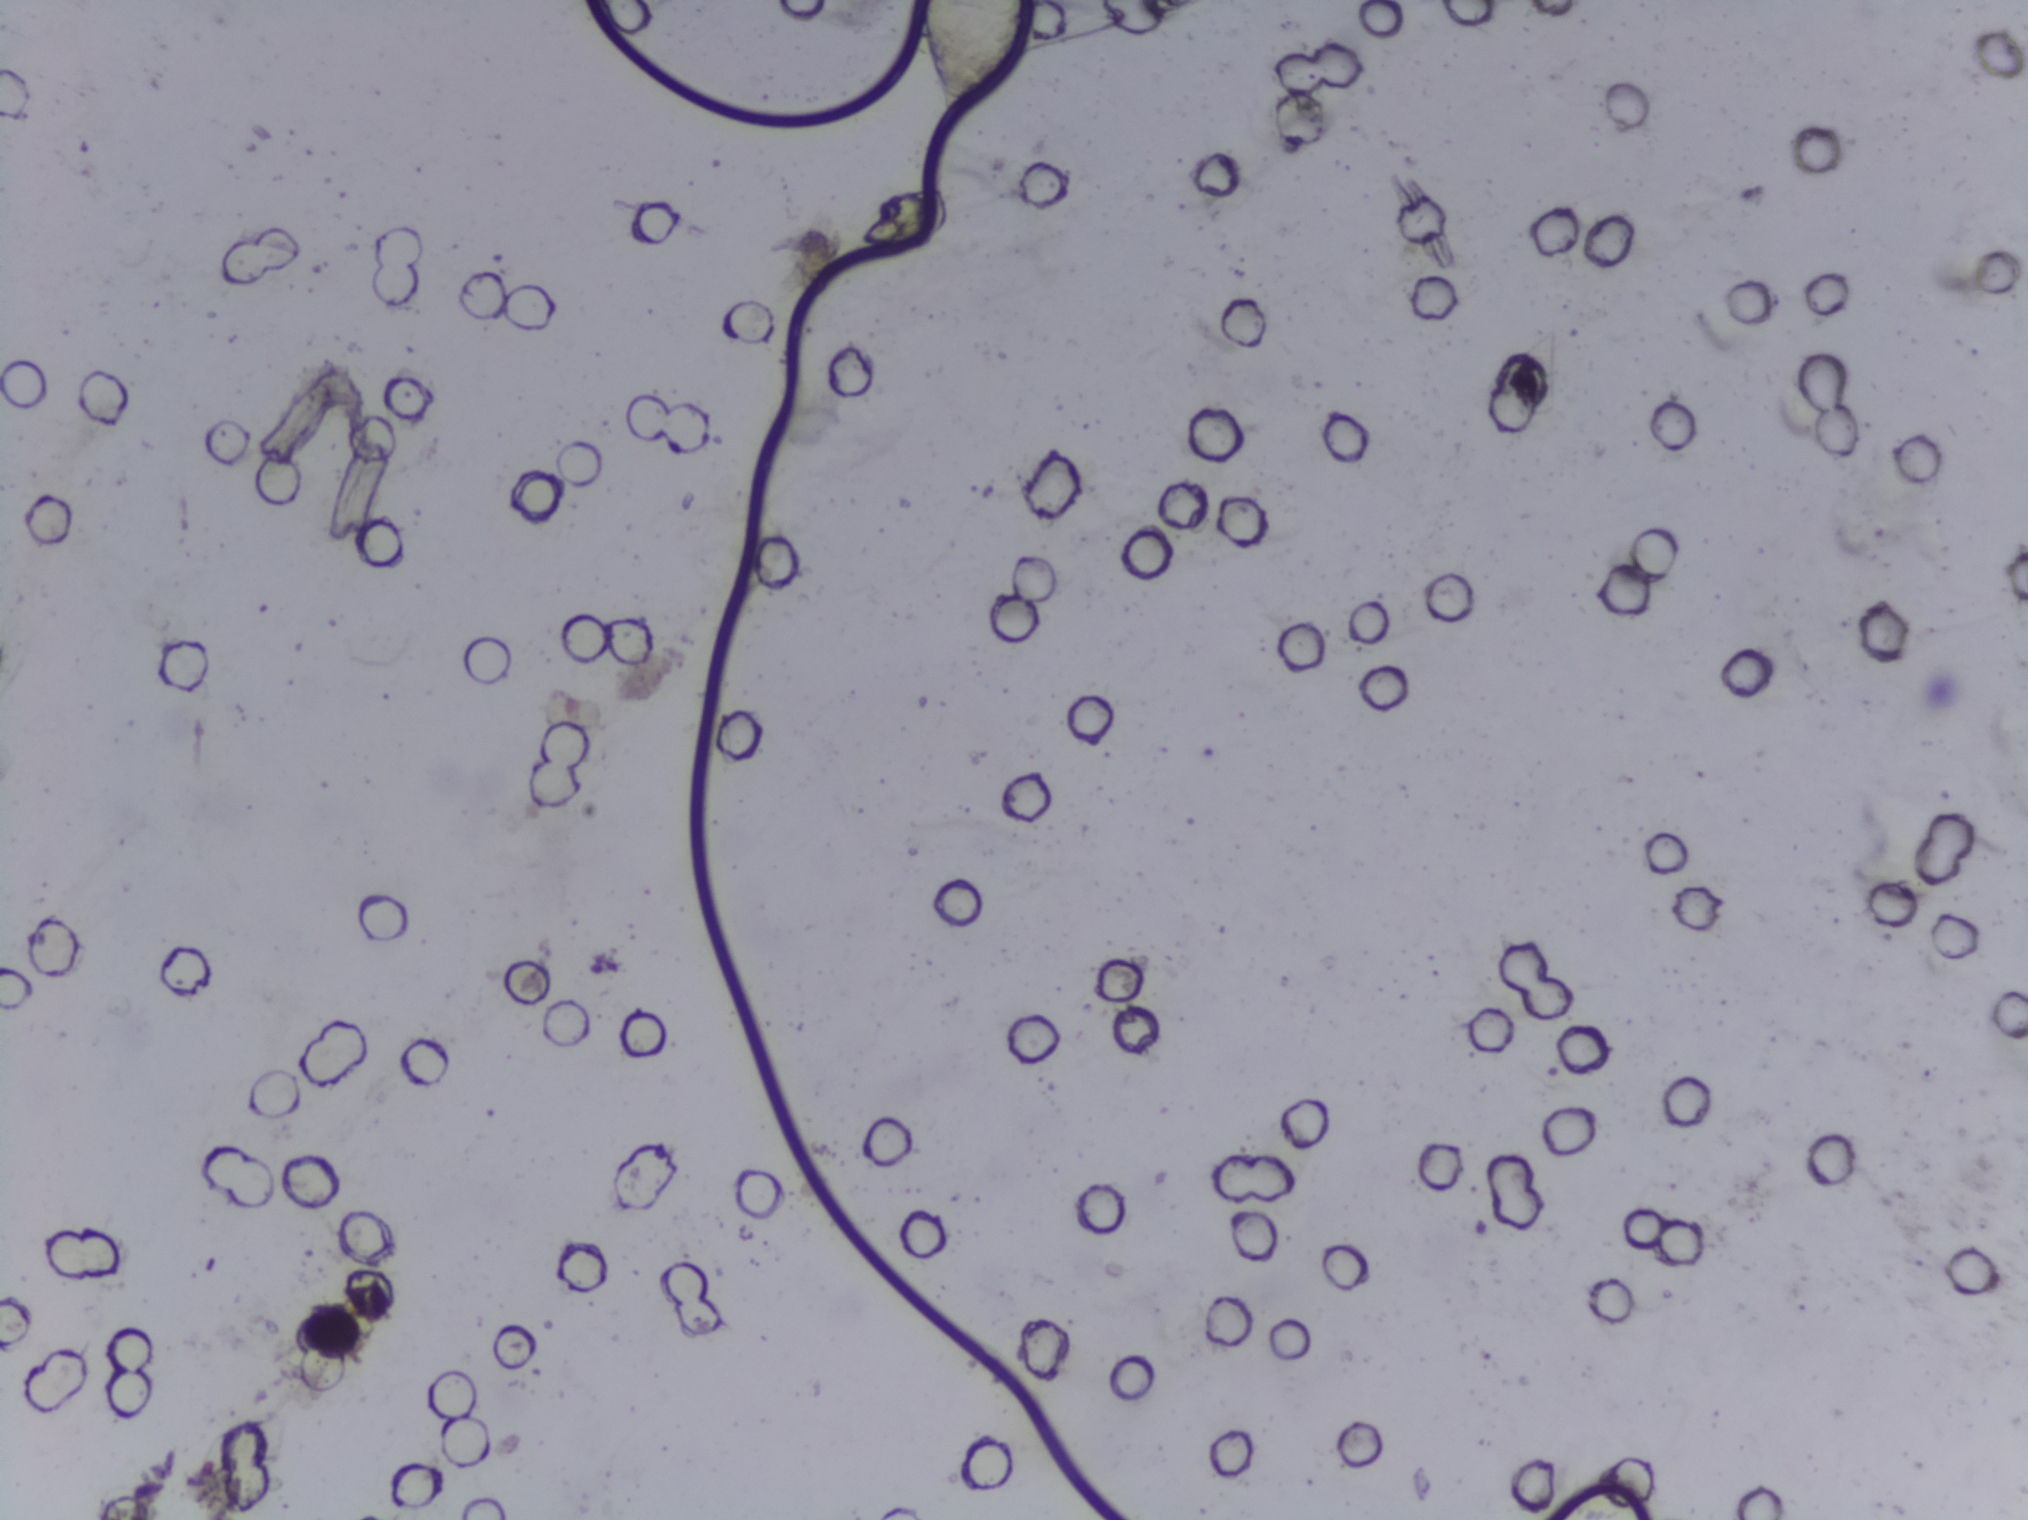
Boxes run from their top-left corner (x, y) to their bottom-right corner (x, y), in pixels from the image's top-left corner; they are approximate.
One area of this image is outlined as Schistosoma eggs: (916, 0) to (1039, 115) (reaching the top edge of the frame). A single outlined area may contain several eggs.
Microscope photograph (4× objective) of a membrane that a urine sample was filtered through. The image covers about 1.5 × 1.1 mm of the membrane.